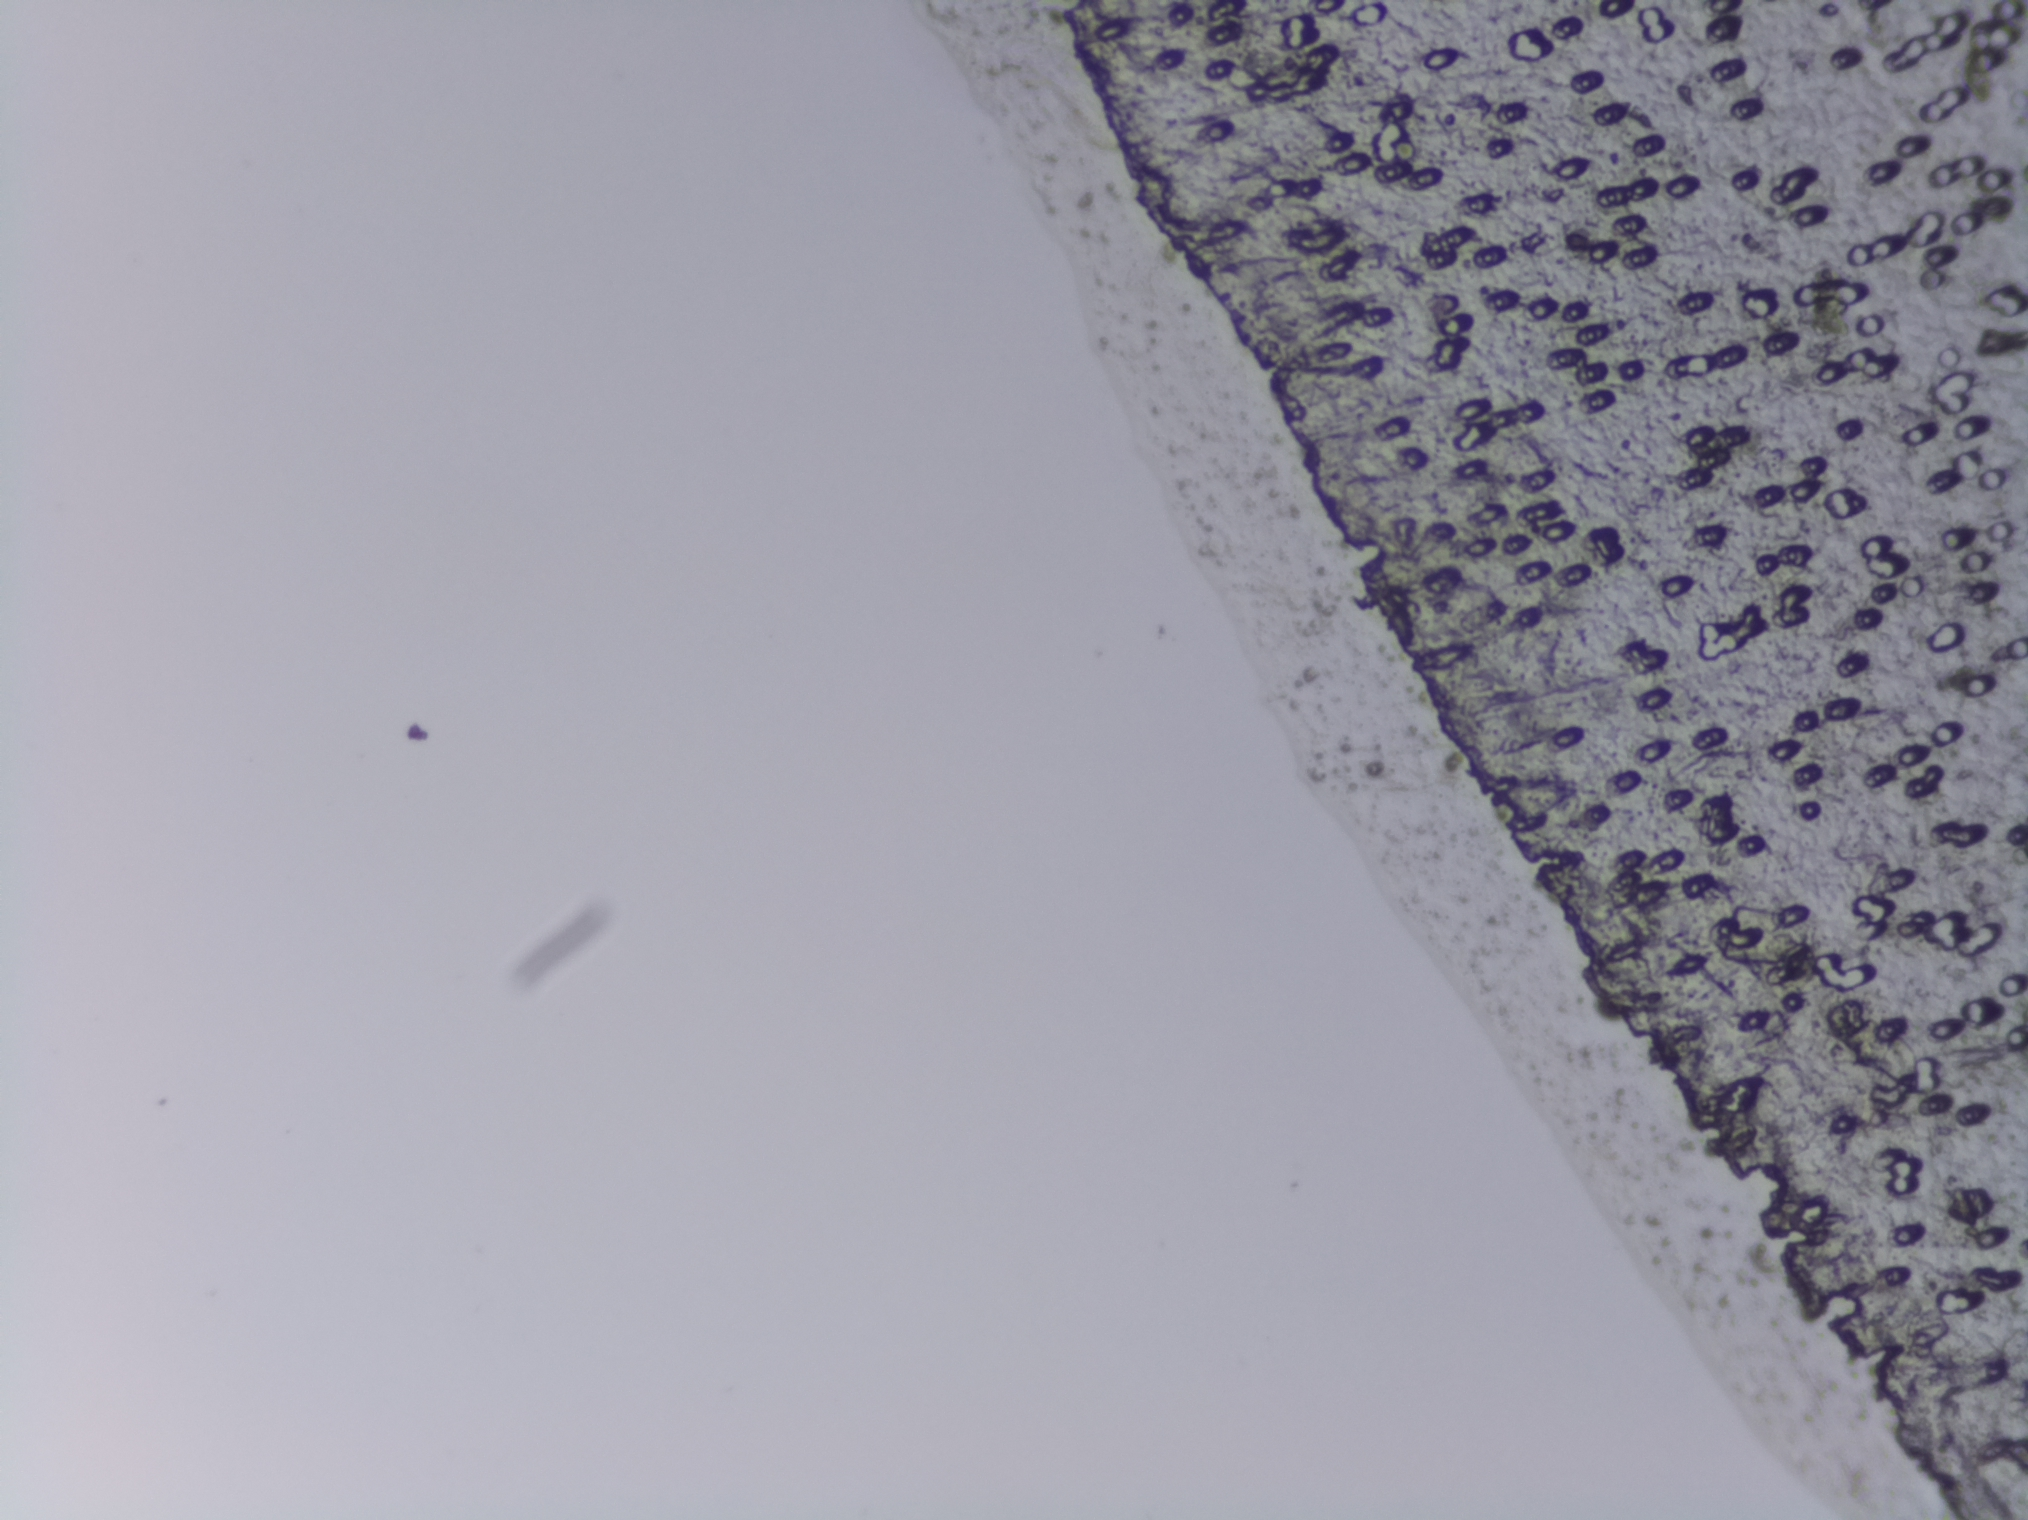
Photograph from an automated digital microscope: urine filter membrane, 4× objective. Field of view: about 1.5 mm wide and 1.1 mm high.
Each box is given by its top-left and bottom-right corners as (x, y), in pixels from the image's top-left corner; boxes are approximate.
Schistosoma eggs: none outlined.